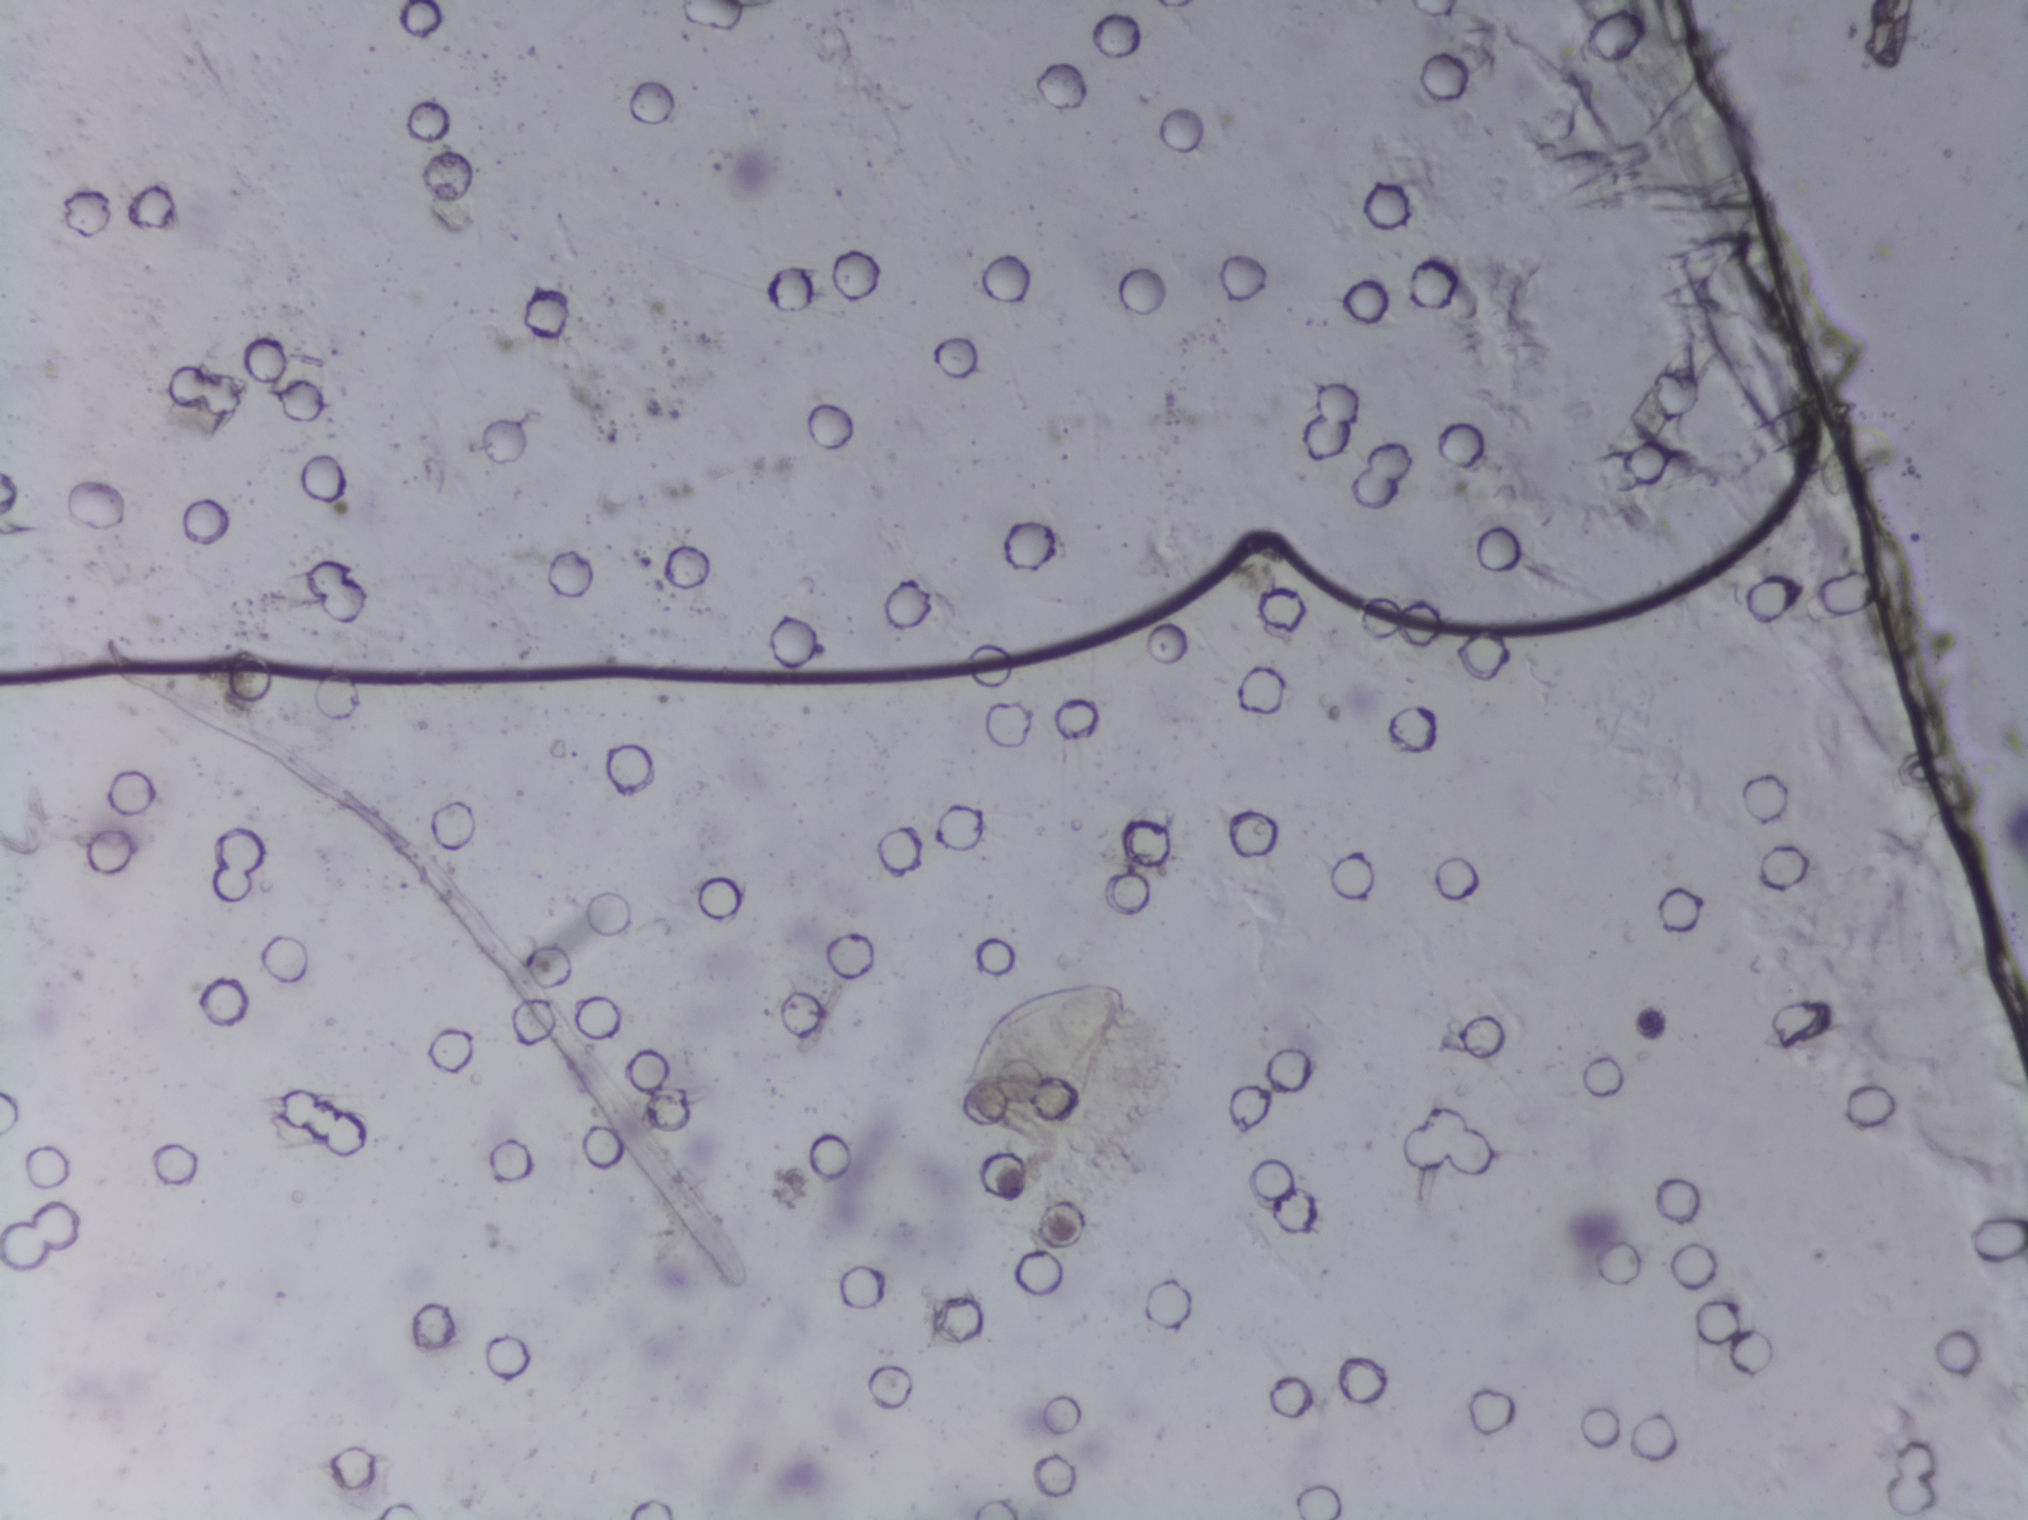
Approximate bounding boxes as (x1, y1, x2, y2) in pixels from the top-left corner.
Schistosoma eggs are outlined in one area of this image: (961, 980, 1127, 1102). Marked pixels, not the box around them: about 0.5% of the image. Eggs that touch can end up inside the same outlined area. A marked egg may occasionally be S. mansoni rather than S. haematobium.
Photomicrograph of a urine filtration membrane, 4× objective. Field of view: about 1.5 mm wide and 1.1 mm high.